One field of view of a urine filter membrane, 4× objective, 2028 × 1520 pixels.
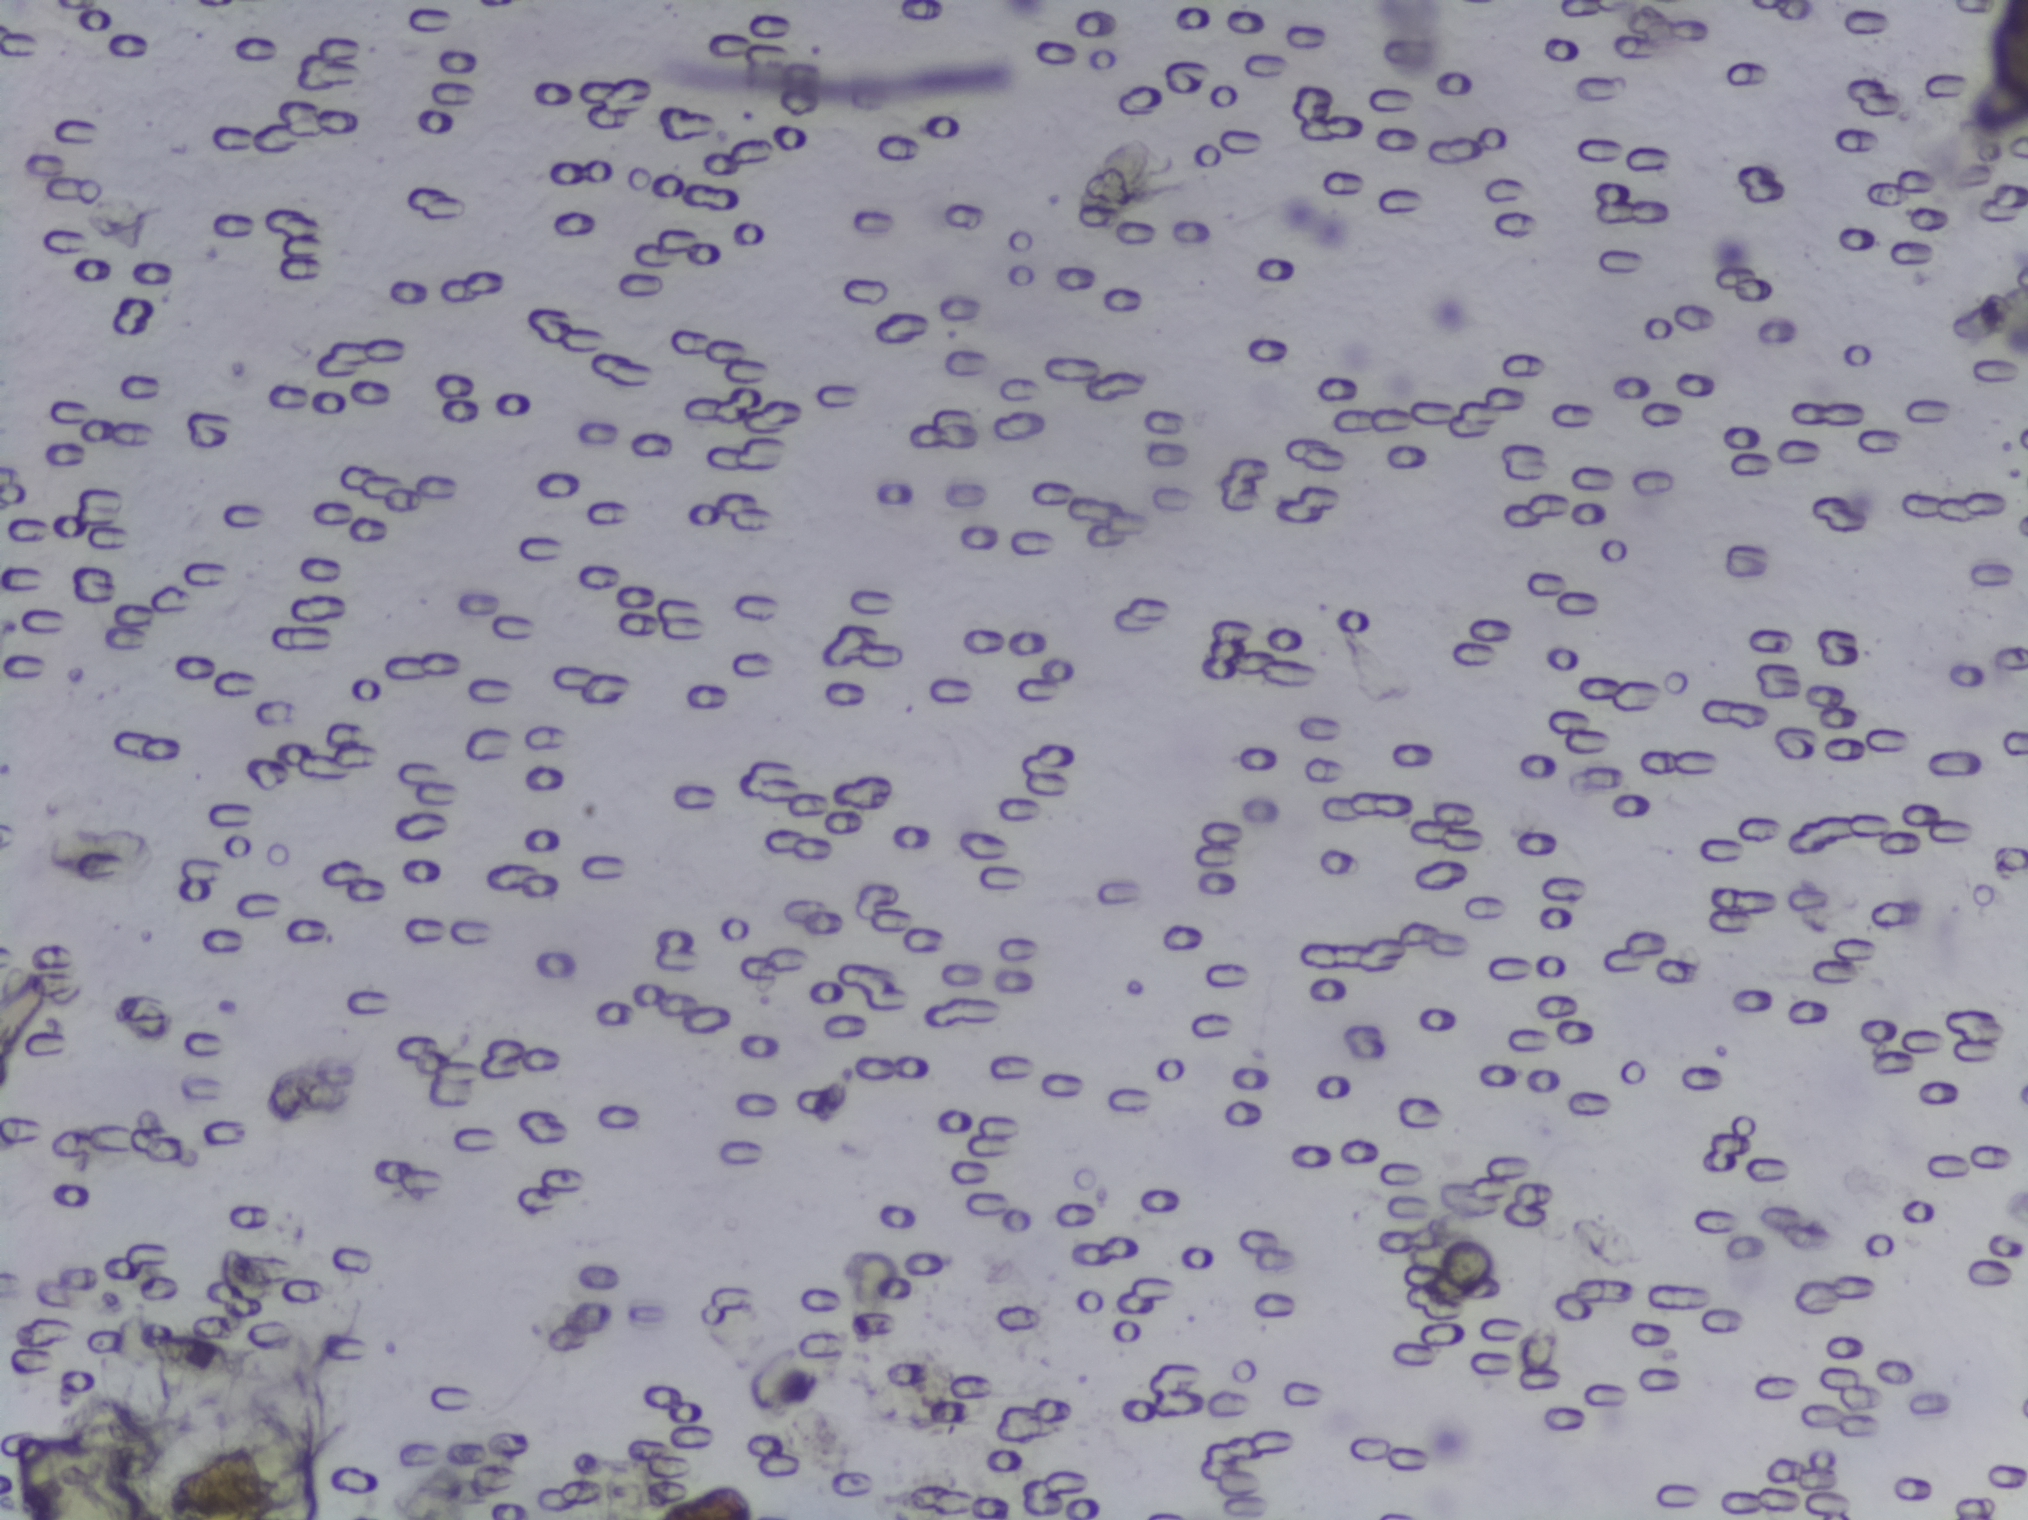
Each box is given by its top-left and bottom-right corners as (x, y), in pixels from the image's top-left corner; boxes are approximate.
No Schistosoma egg is outlined in this image's expert annotation.